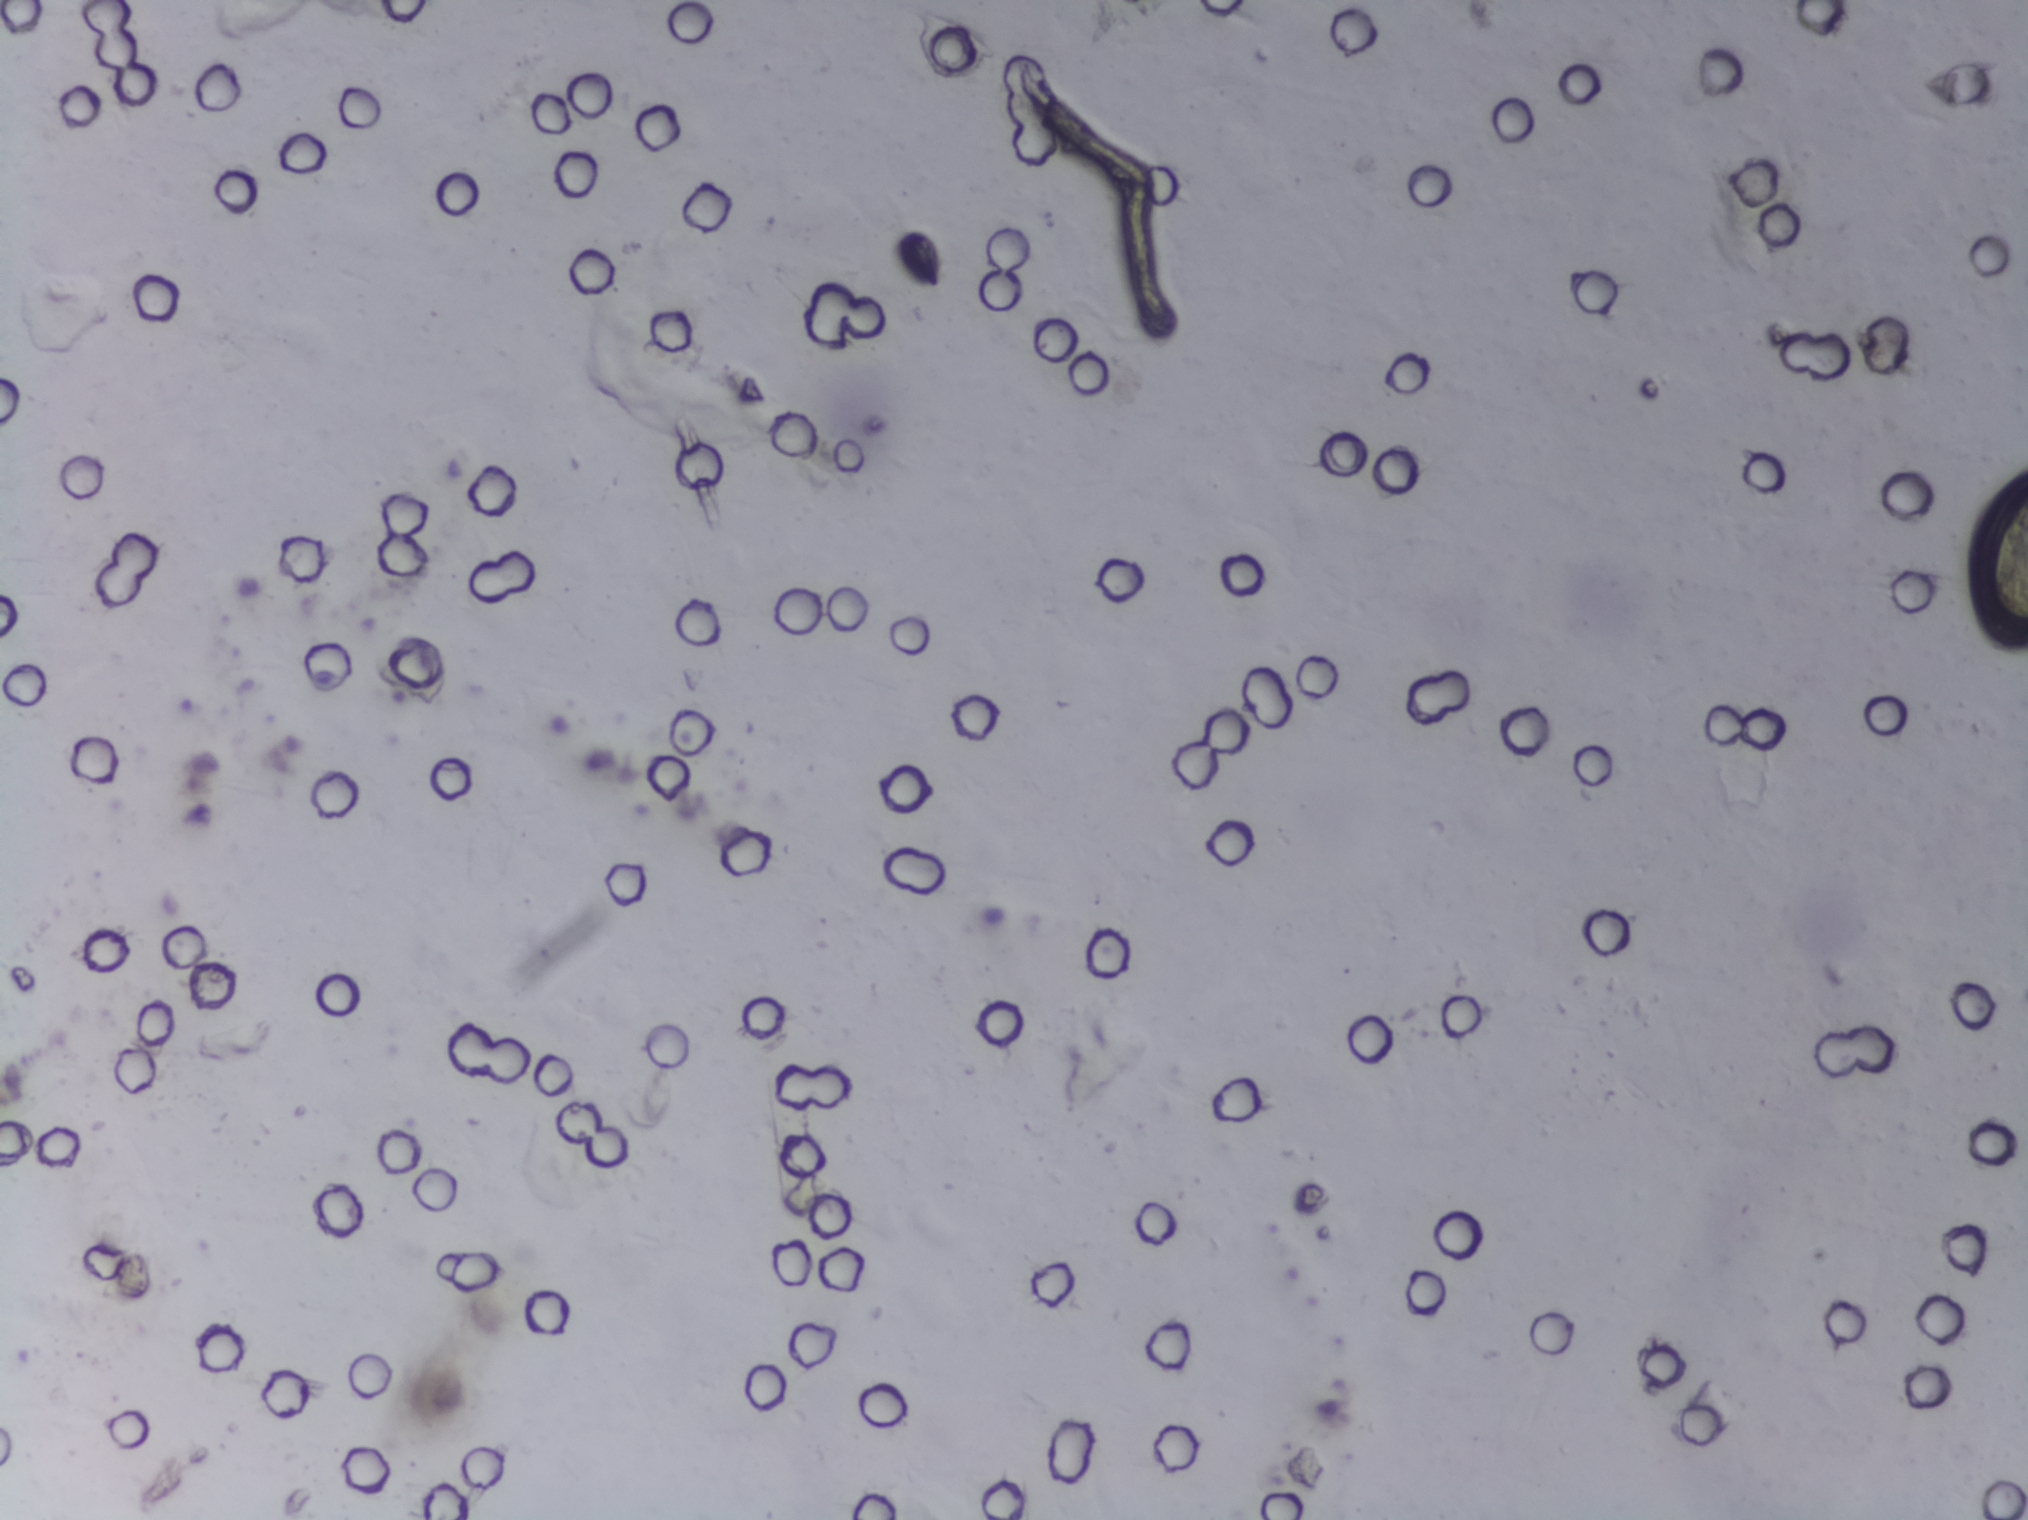
Urine filter membrane photographed through a 4× microscope objective. The field of view is about 1.5 mm × 1.1 mm.
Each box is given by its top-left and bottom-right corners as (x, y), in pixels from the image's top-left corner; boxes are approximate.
Schistosoma eggs are outlined in the expert annotation at top-left (1979, 474), bottom-right (2027, 651) (reaching the right edge of the frame). Eggs that touch can end up inside the same outlined area.